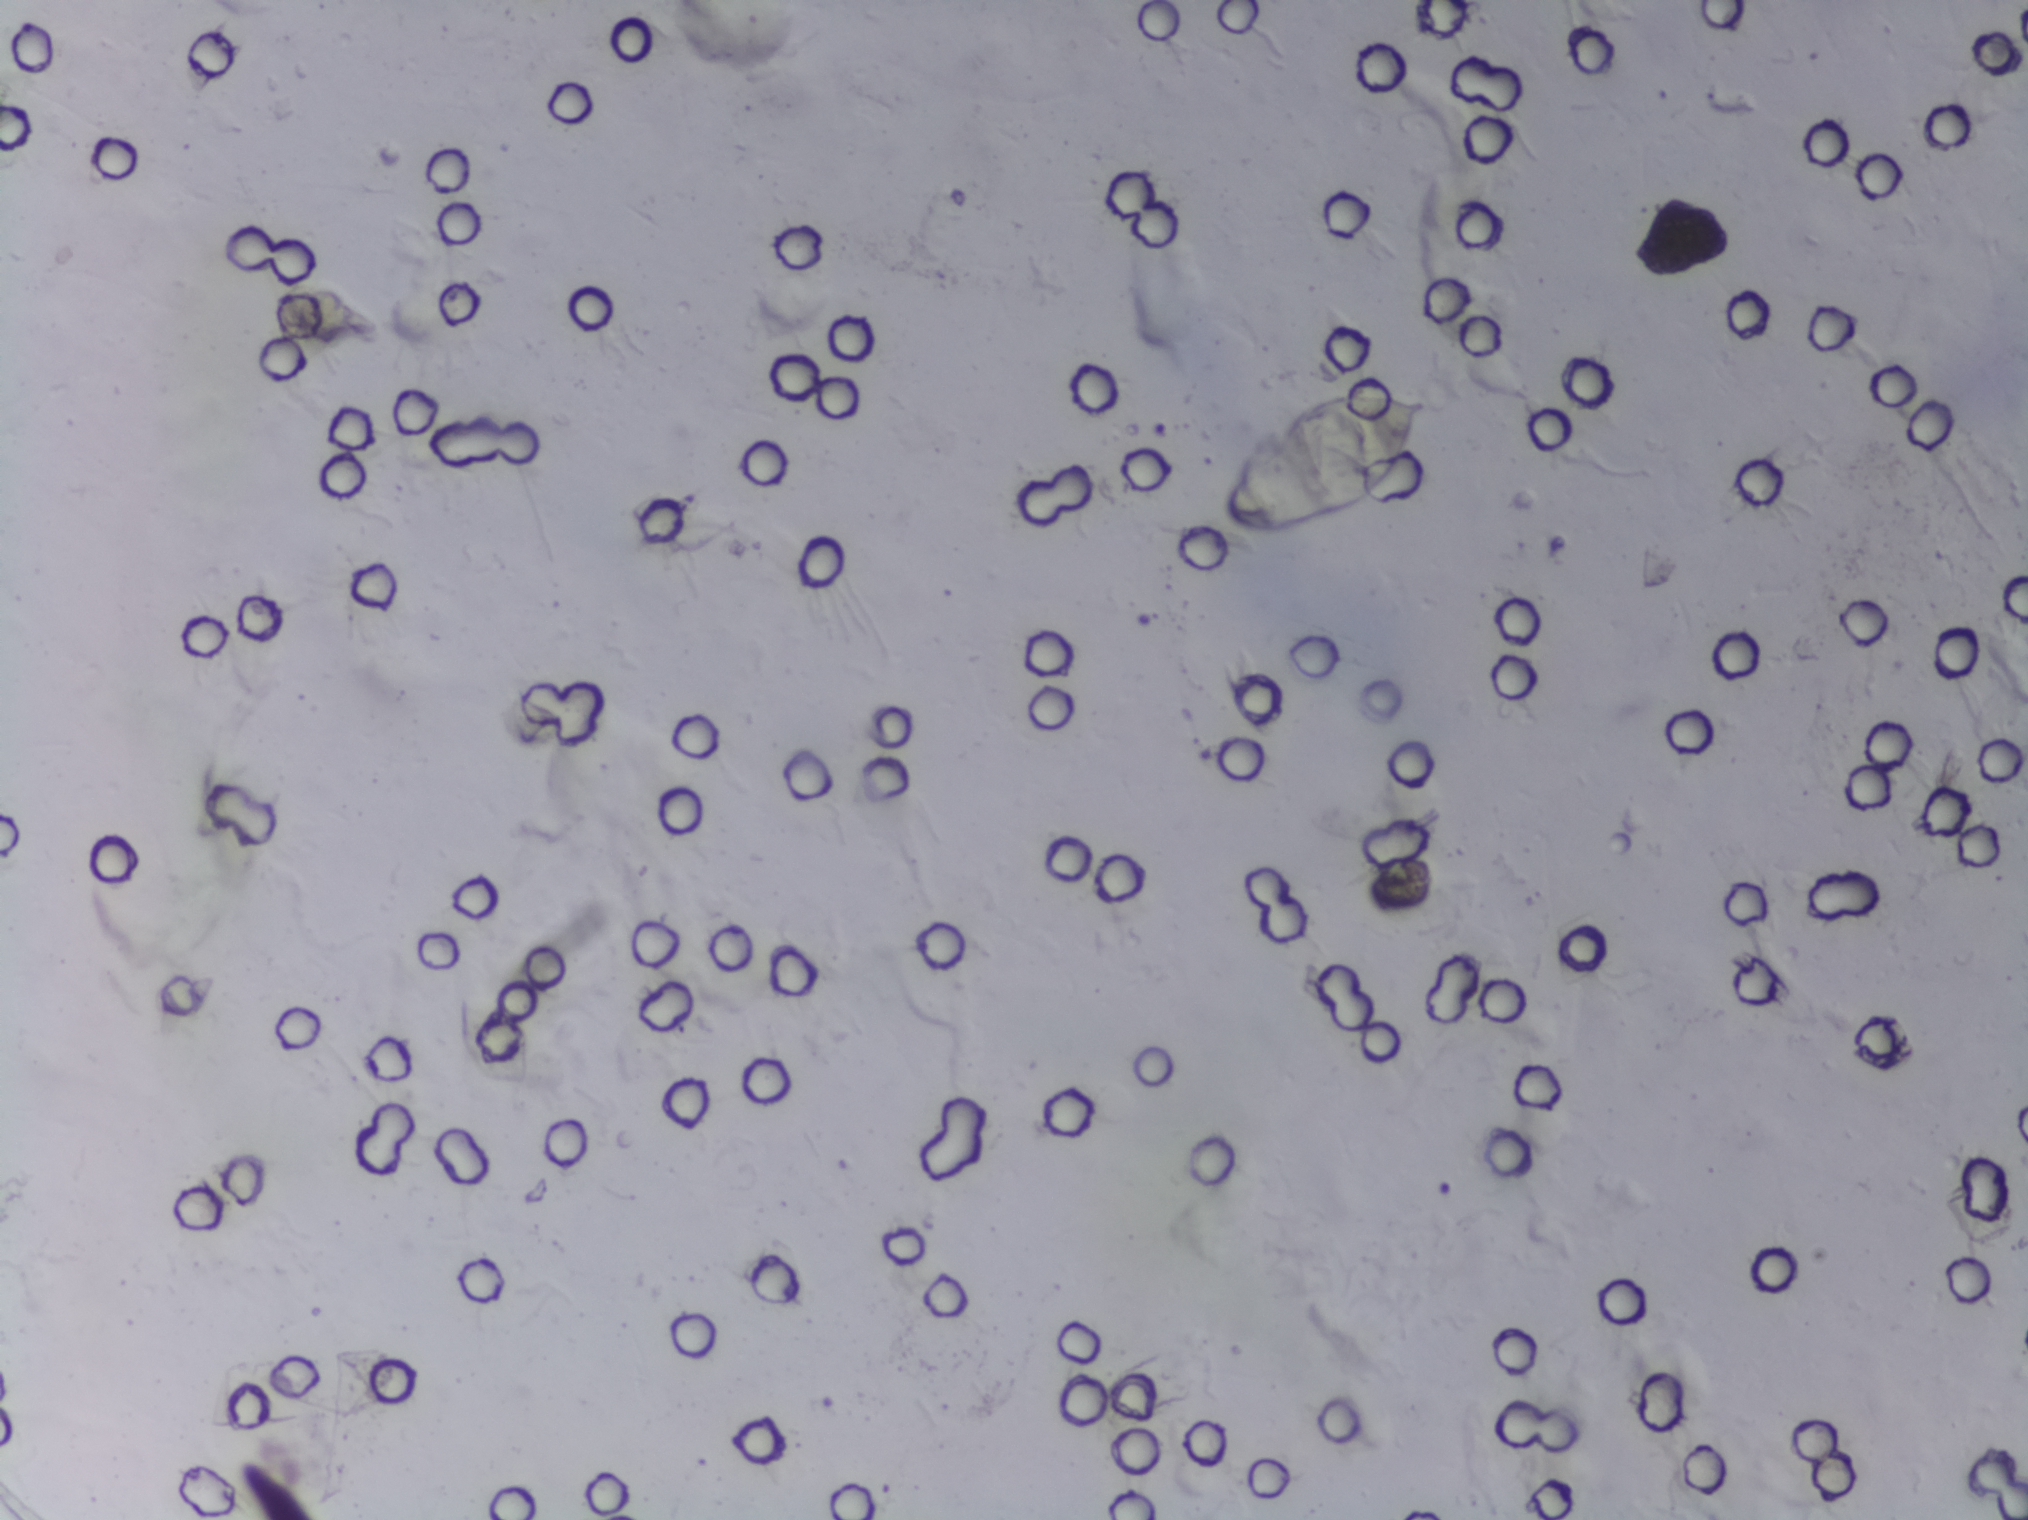
Photograph from an automated digital microscope: urine filter membrane, 4× objective. The field of view is about 1.5 mm × 1.1 mm.
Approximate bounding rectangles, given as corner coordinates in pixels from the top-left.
Findings: one area outlined as Schistosoma eggs. Location: (x1=1219, y1=389, x2=1430, y2=539). About 0.7% of the image's pixels are marked (the marked pixels themselves, not the box around them). An outlined area can hold more than one egg. Any one outlined egg may, rarely, be S. mansoni rather than S. haematobium.